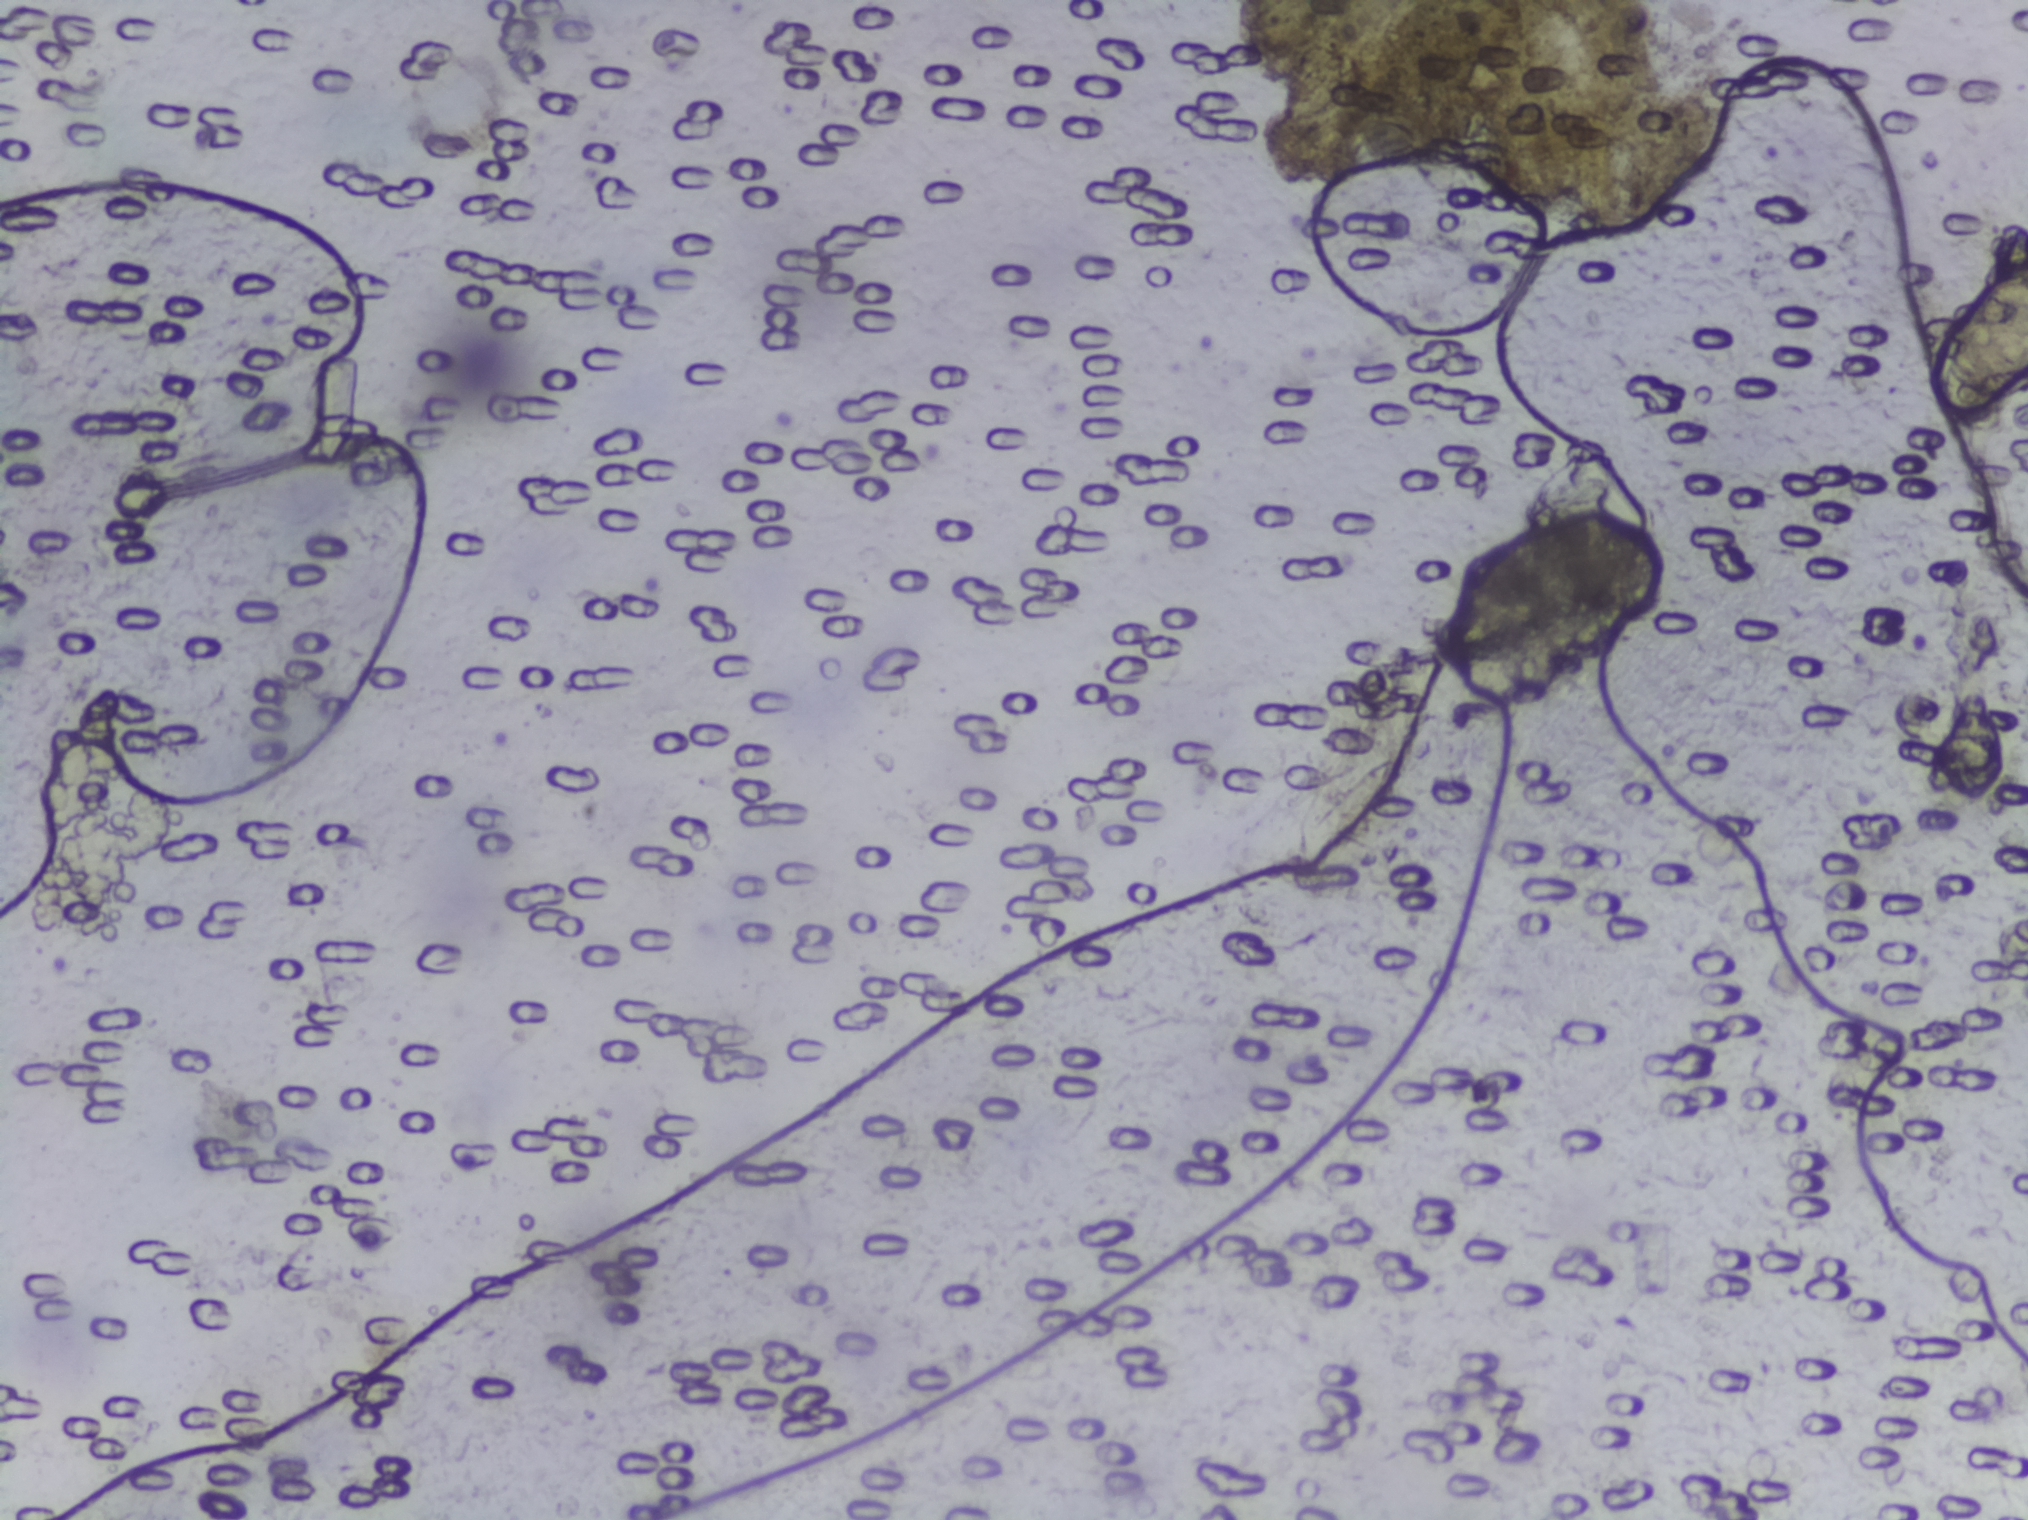
Photomicrograph of a urine filtration membrane, 4× objective. Field of view: about 1.5 mm wide and 1.1 mm high.
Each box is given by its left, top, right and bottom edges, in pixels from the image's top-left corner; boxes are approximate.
Areas outlined as Schistosoma eggs:
1. (left=1935, top=262, right=2027, bottom=412) (reaching the right edge of the frame)
Eggs that touch can end up inside the same outlined area. Any one outlined egg may, rarely, be S. mansoni rather than S. haematobium.